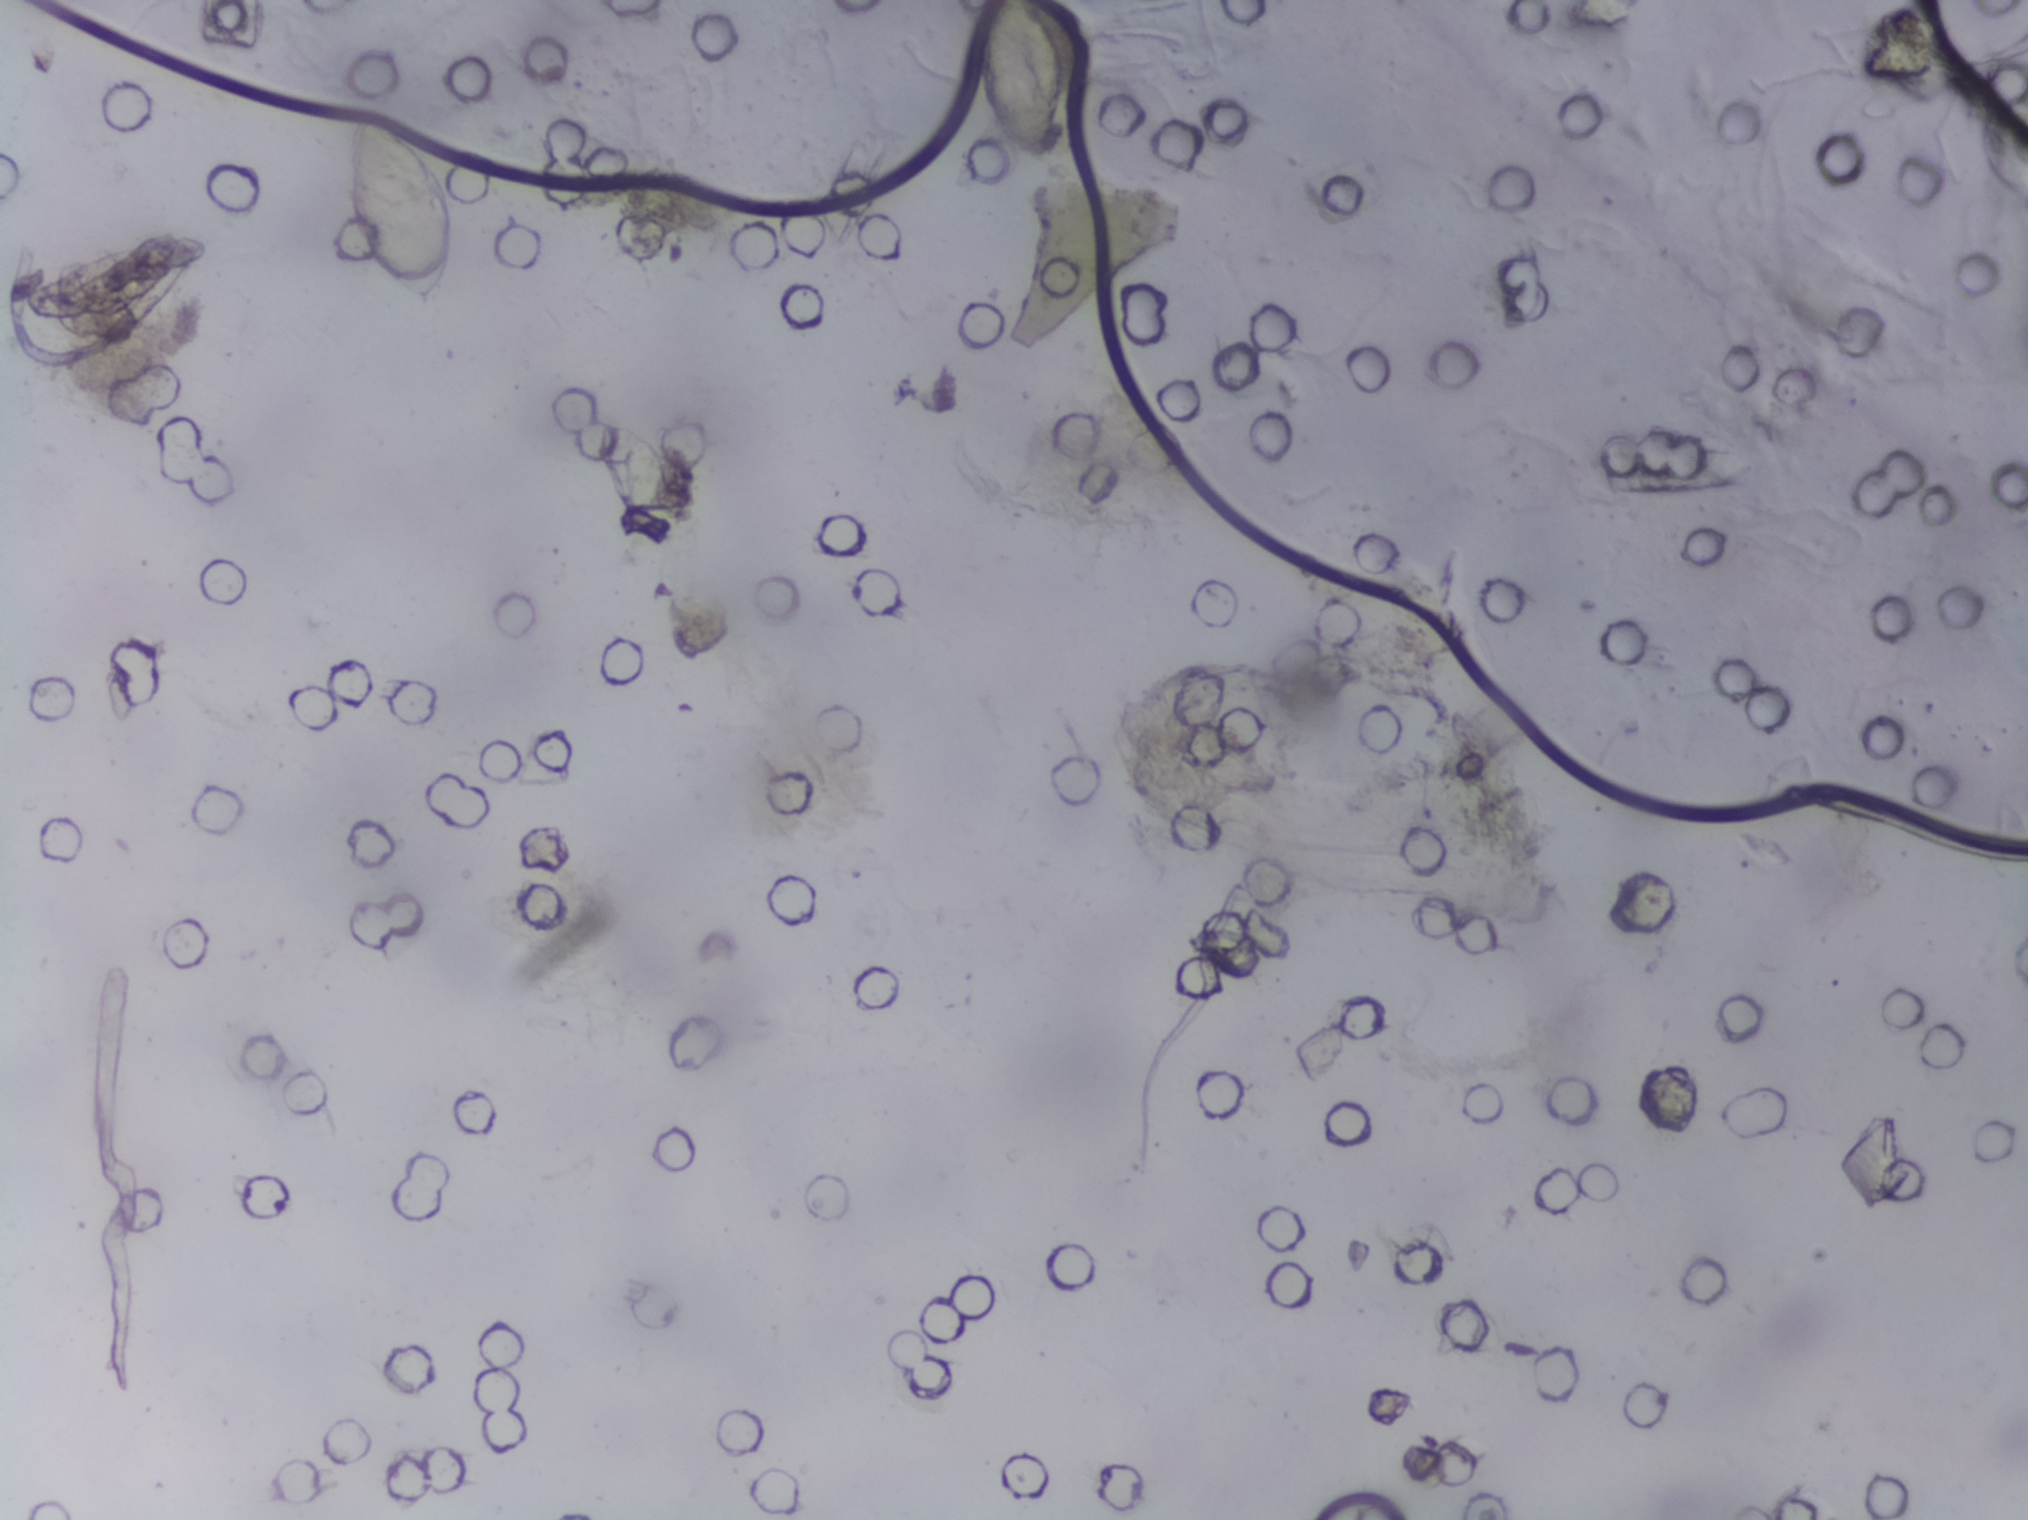
Photograph from an automated digital microscope: urine filter membrane, 4× objective.
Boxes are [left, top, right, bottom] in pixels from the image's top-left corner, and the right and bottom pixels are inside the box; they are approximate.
{"schistosoma_egg_areas_xyxy_px": [[337, 109, 461, 319], [980, 0, 1071, 168]]} Area 2 reaches the top edge of the frame.
A single outlined area may contain several eggs.